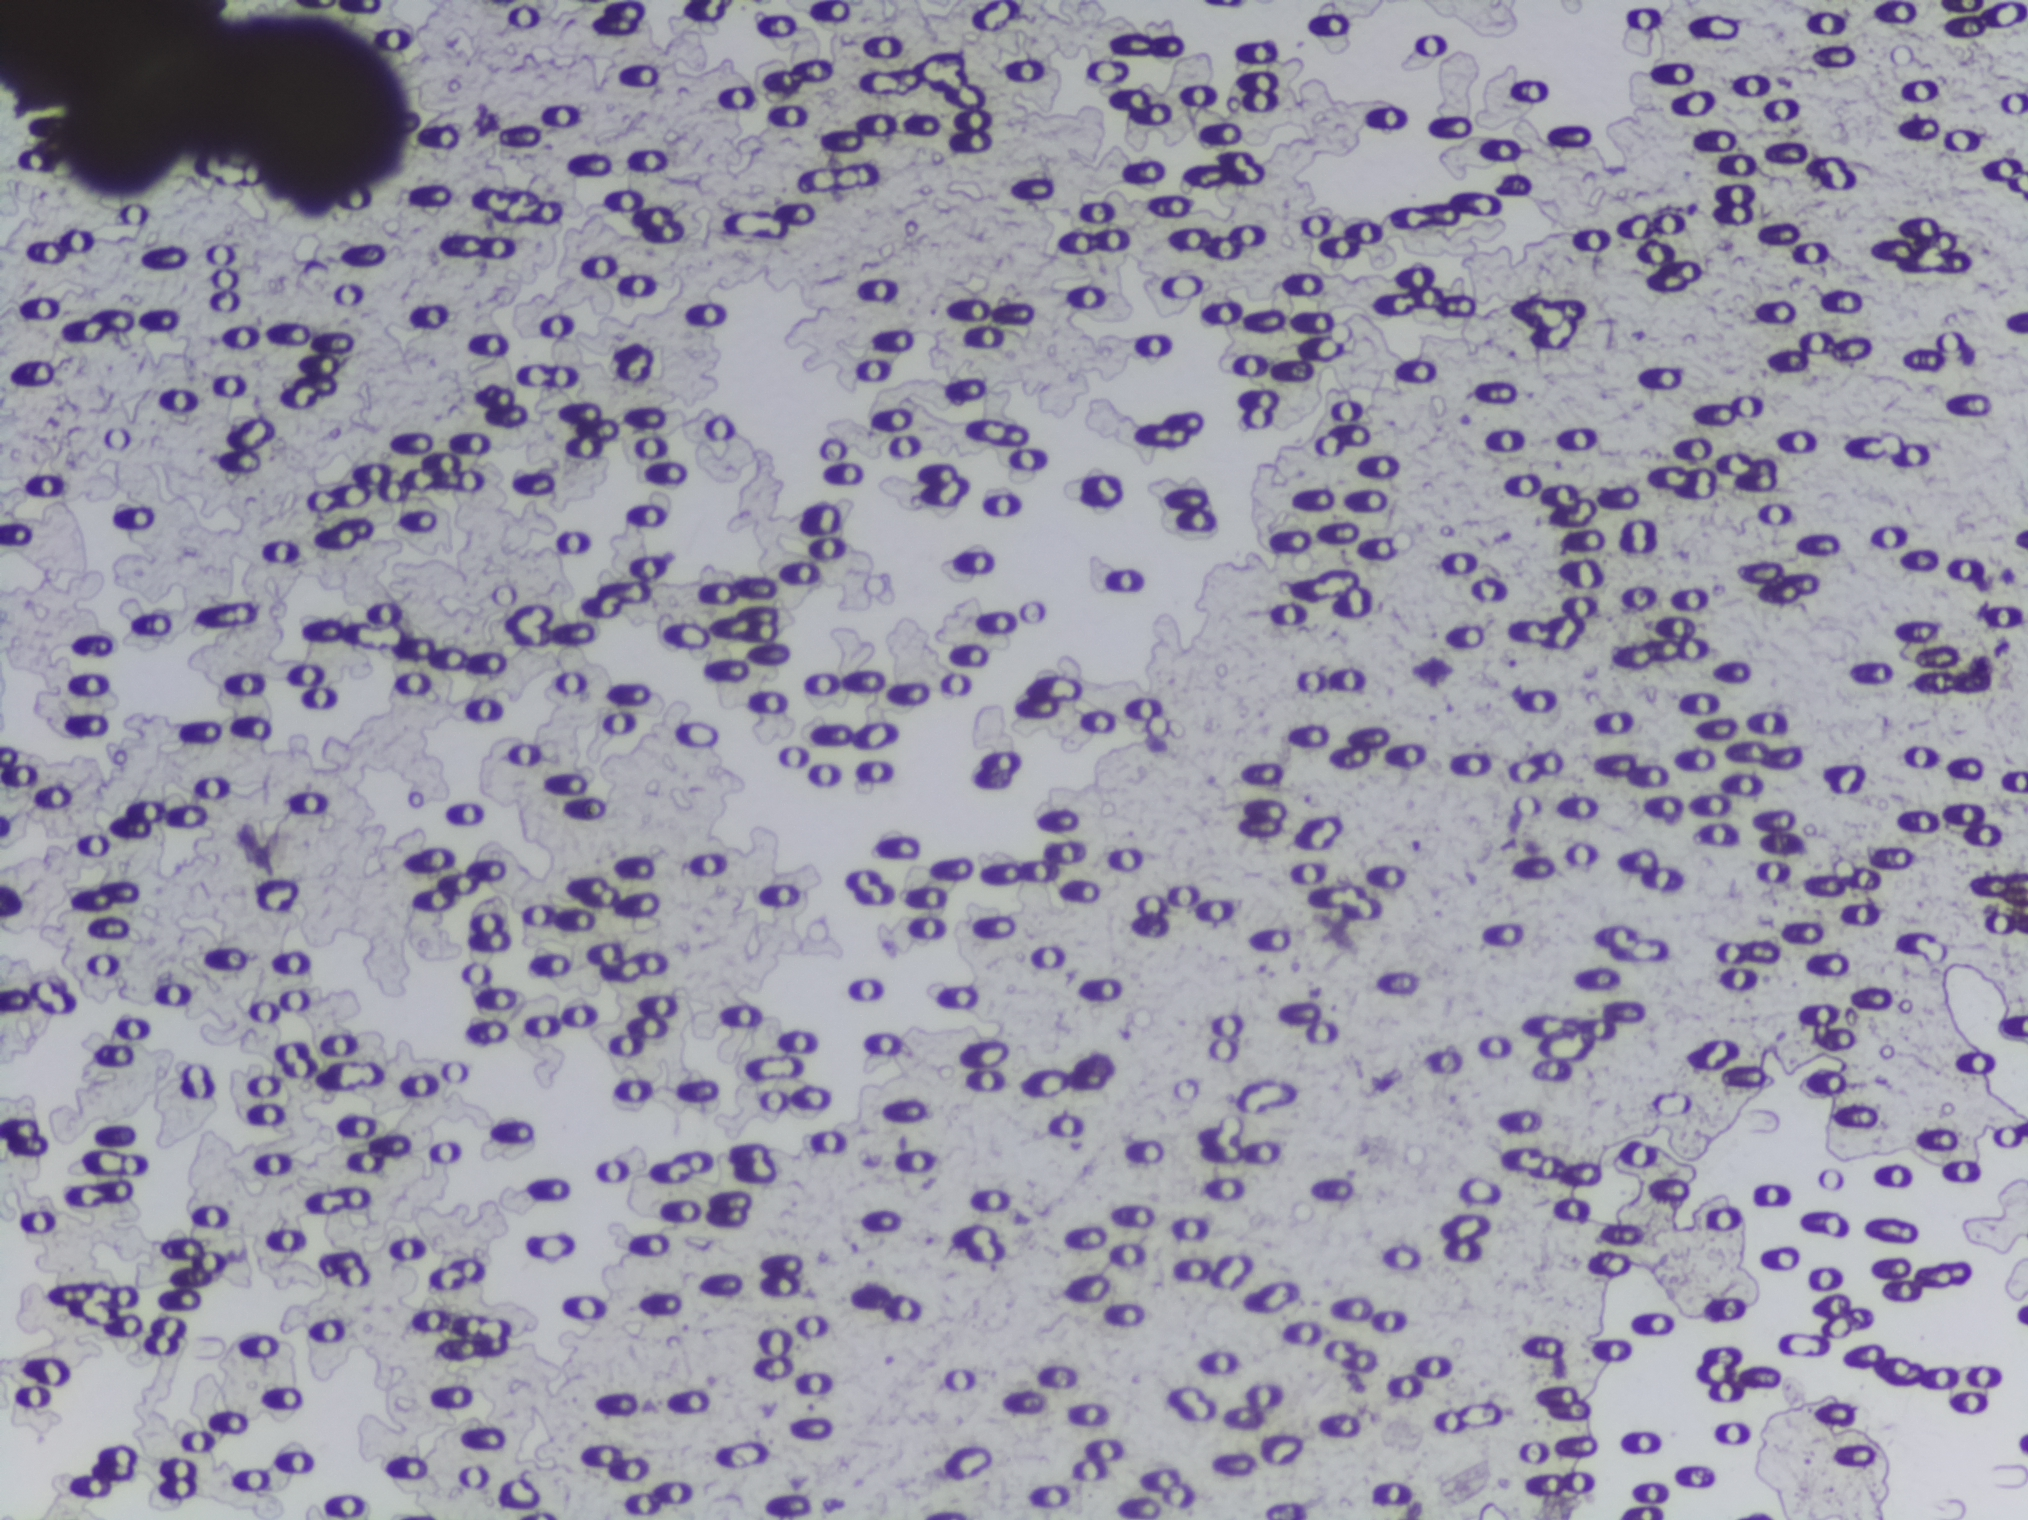
Microscope photograph (4× objective) of a membrane that a urine sample was filtered through. The image covers about 1.5 × 1.1 mm of the membrane.
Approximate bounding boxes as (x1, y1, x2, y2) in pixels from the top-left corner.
The expert annotation marks no Schistosoma egg in this field of view.